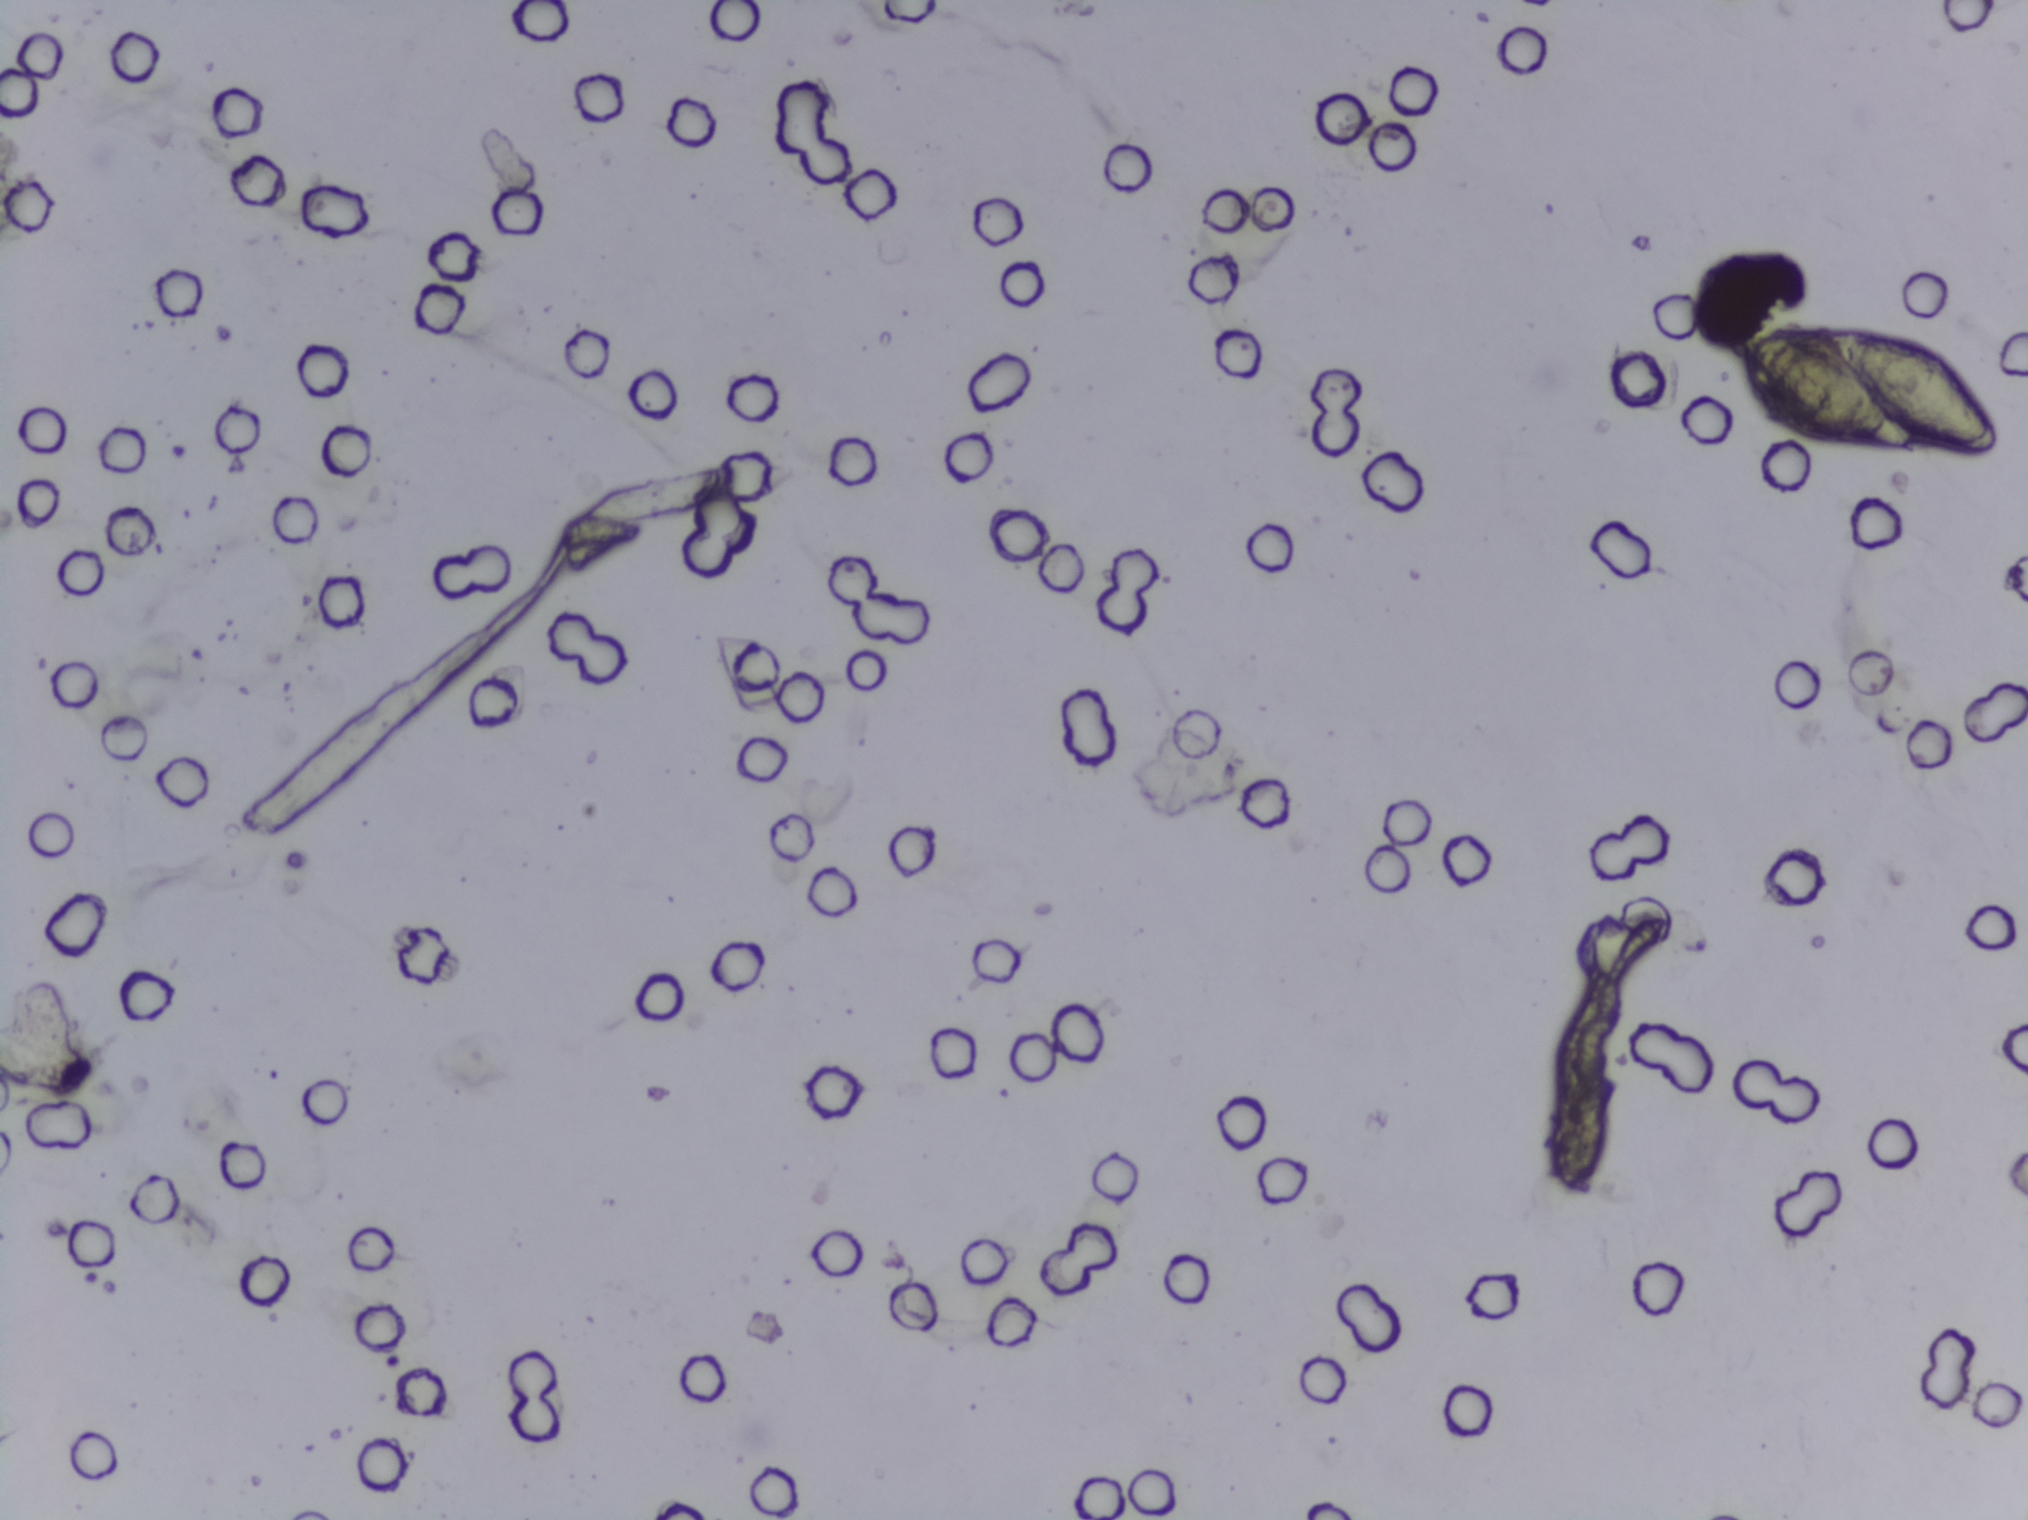
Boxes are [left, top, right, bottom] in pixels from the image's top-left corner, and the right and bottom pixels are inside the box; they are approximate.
{"schistosoma_egg_areas_xyxy_px": [[1733, 319, 2004, 459]]}
A single outlined area may contain several eggs.
Microscope photograph (4× objective) of a membrane that a urine sample was filtered through. Field of view: about 1.5 mm wide and 1.1 mm high.